Urine filtration membrane under a 4× objective, photographed by an automated digital microscope. The image covers about 1.5 × 1.1 mm of the membrane.
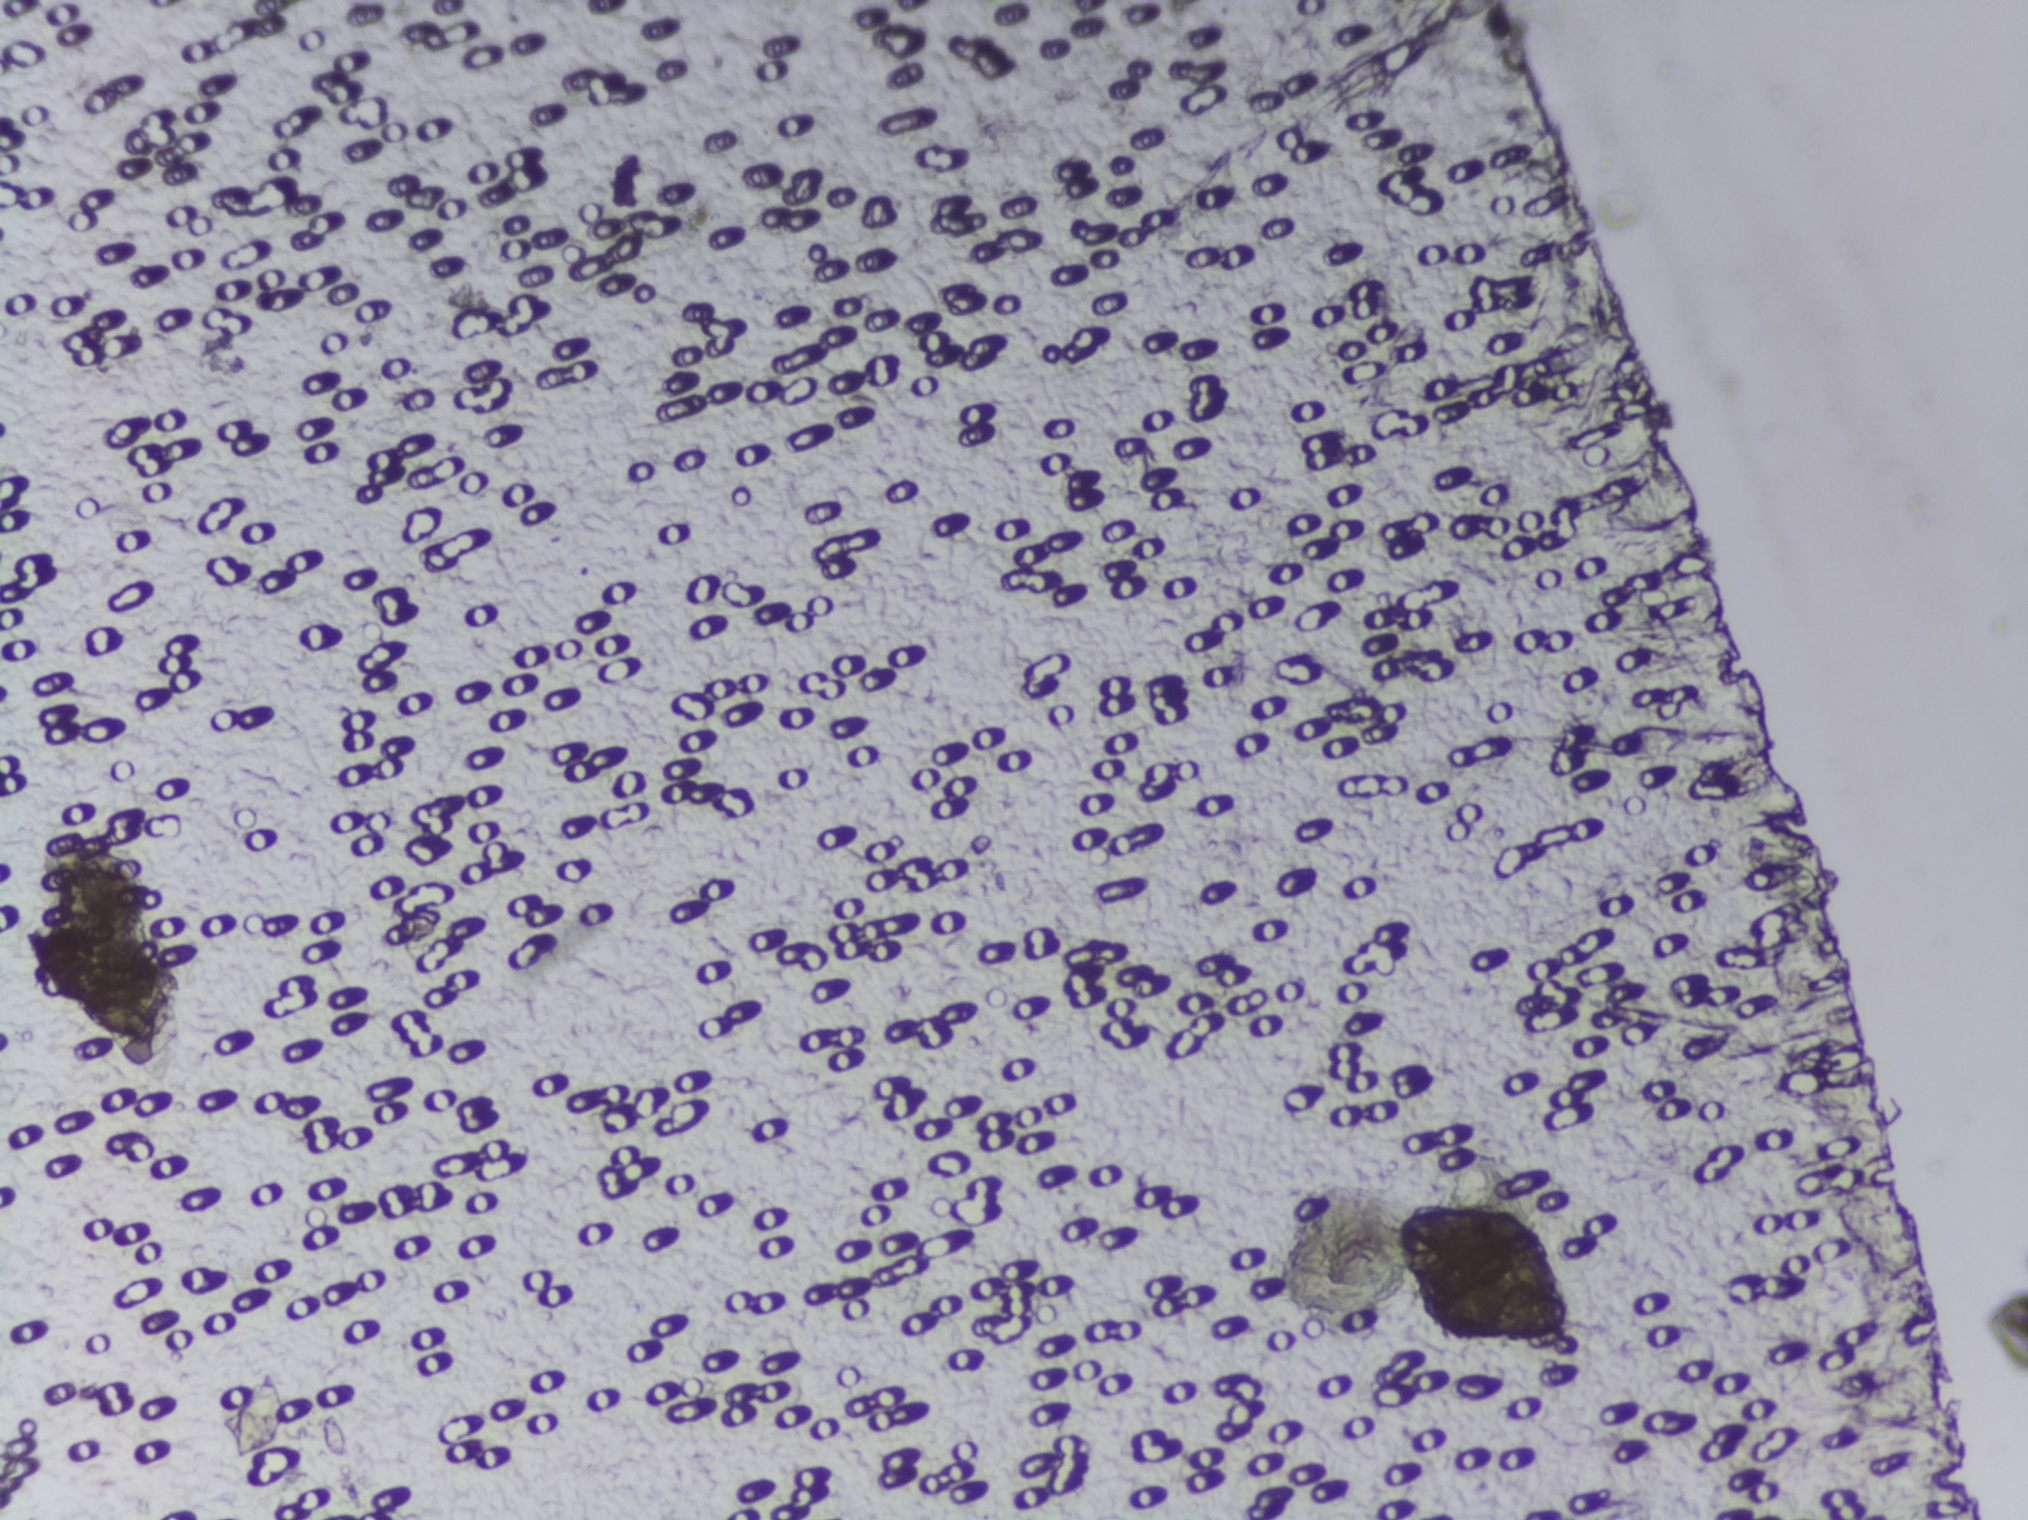
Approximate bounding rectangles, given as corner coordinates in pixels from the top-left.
The expert annotation marks no Schistosoma egg in this field of view.